Microscope photograph (4× objective) of a membrane that a urine sample was filtered through.
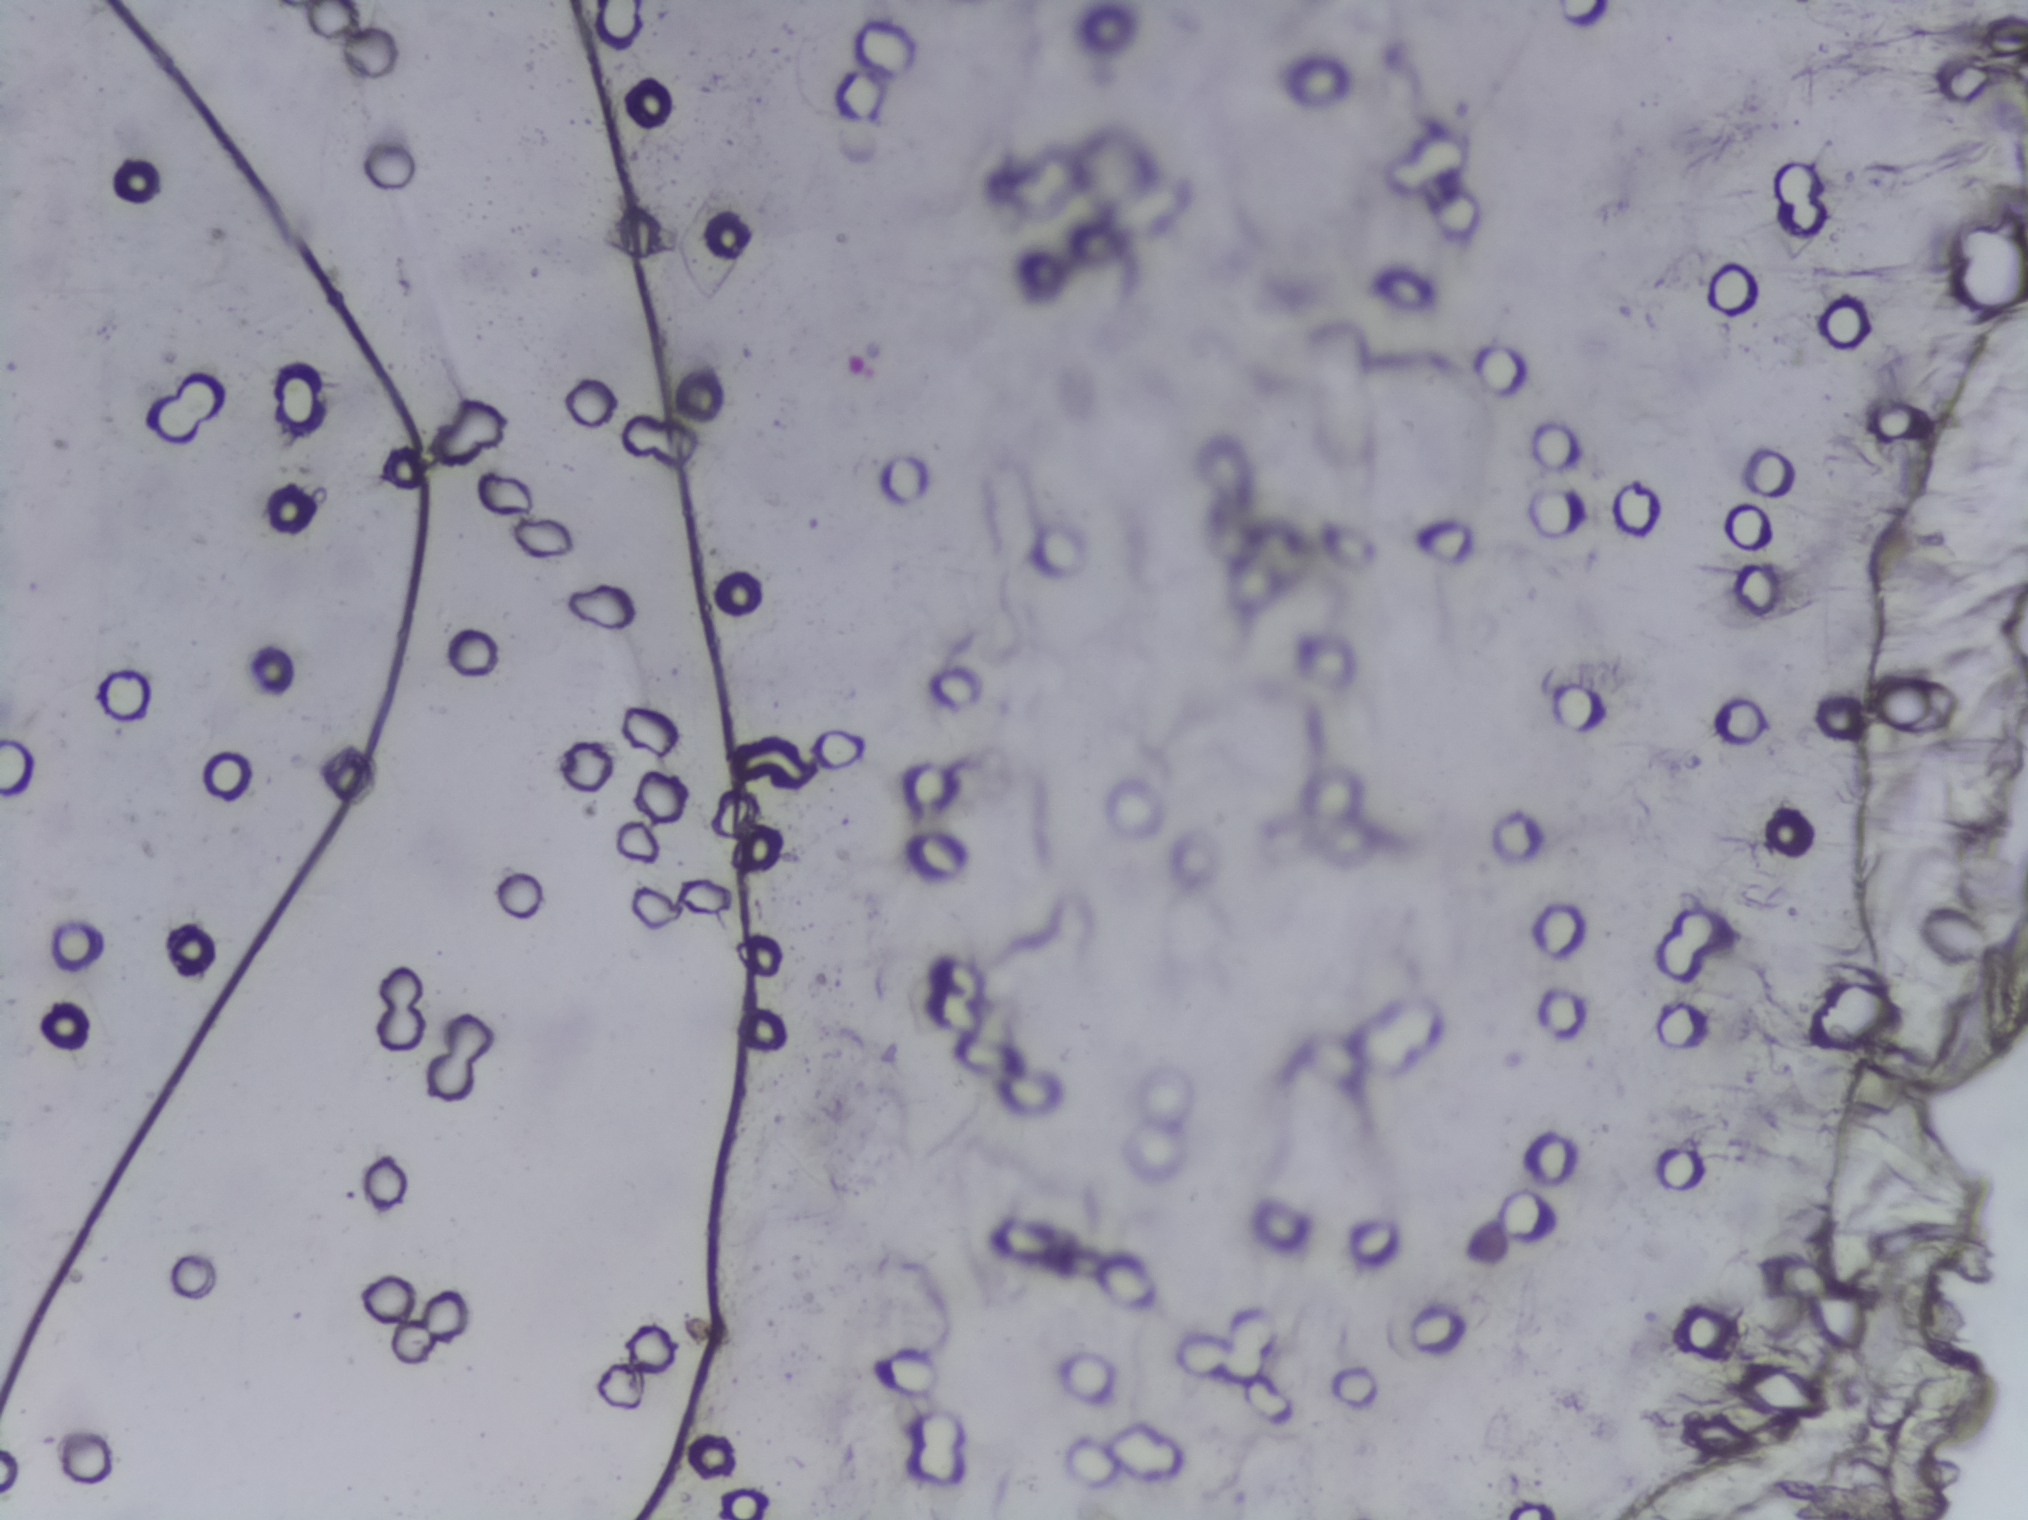
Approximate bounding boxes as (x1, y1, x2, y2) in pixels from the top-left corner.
The expert annotation marks no Schistosoma egg in this field of view.